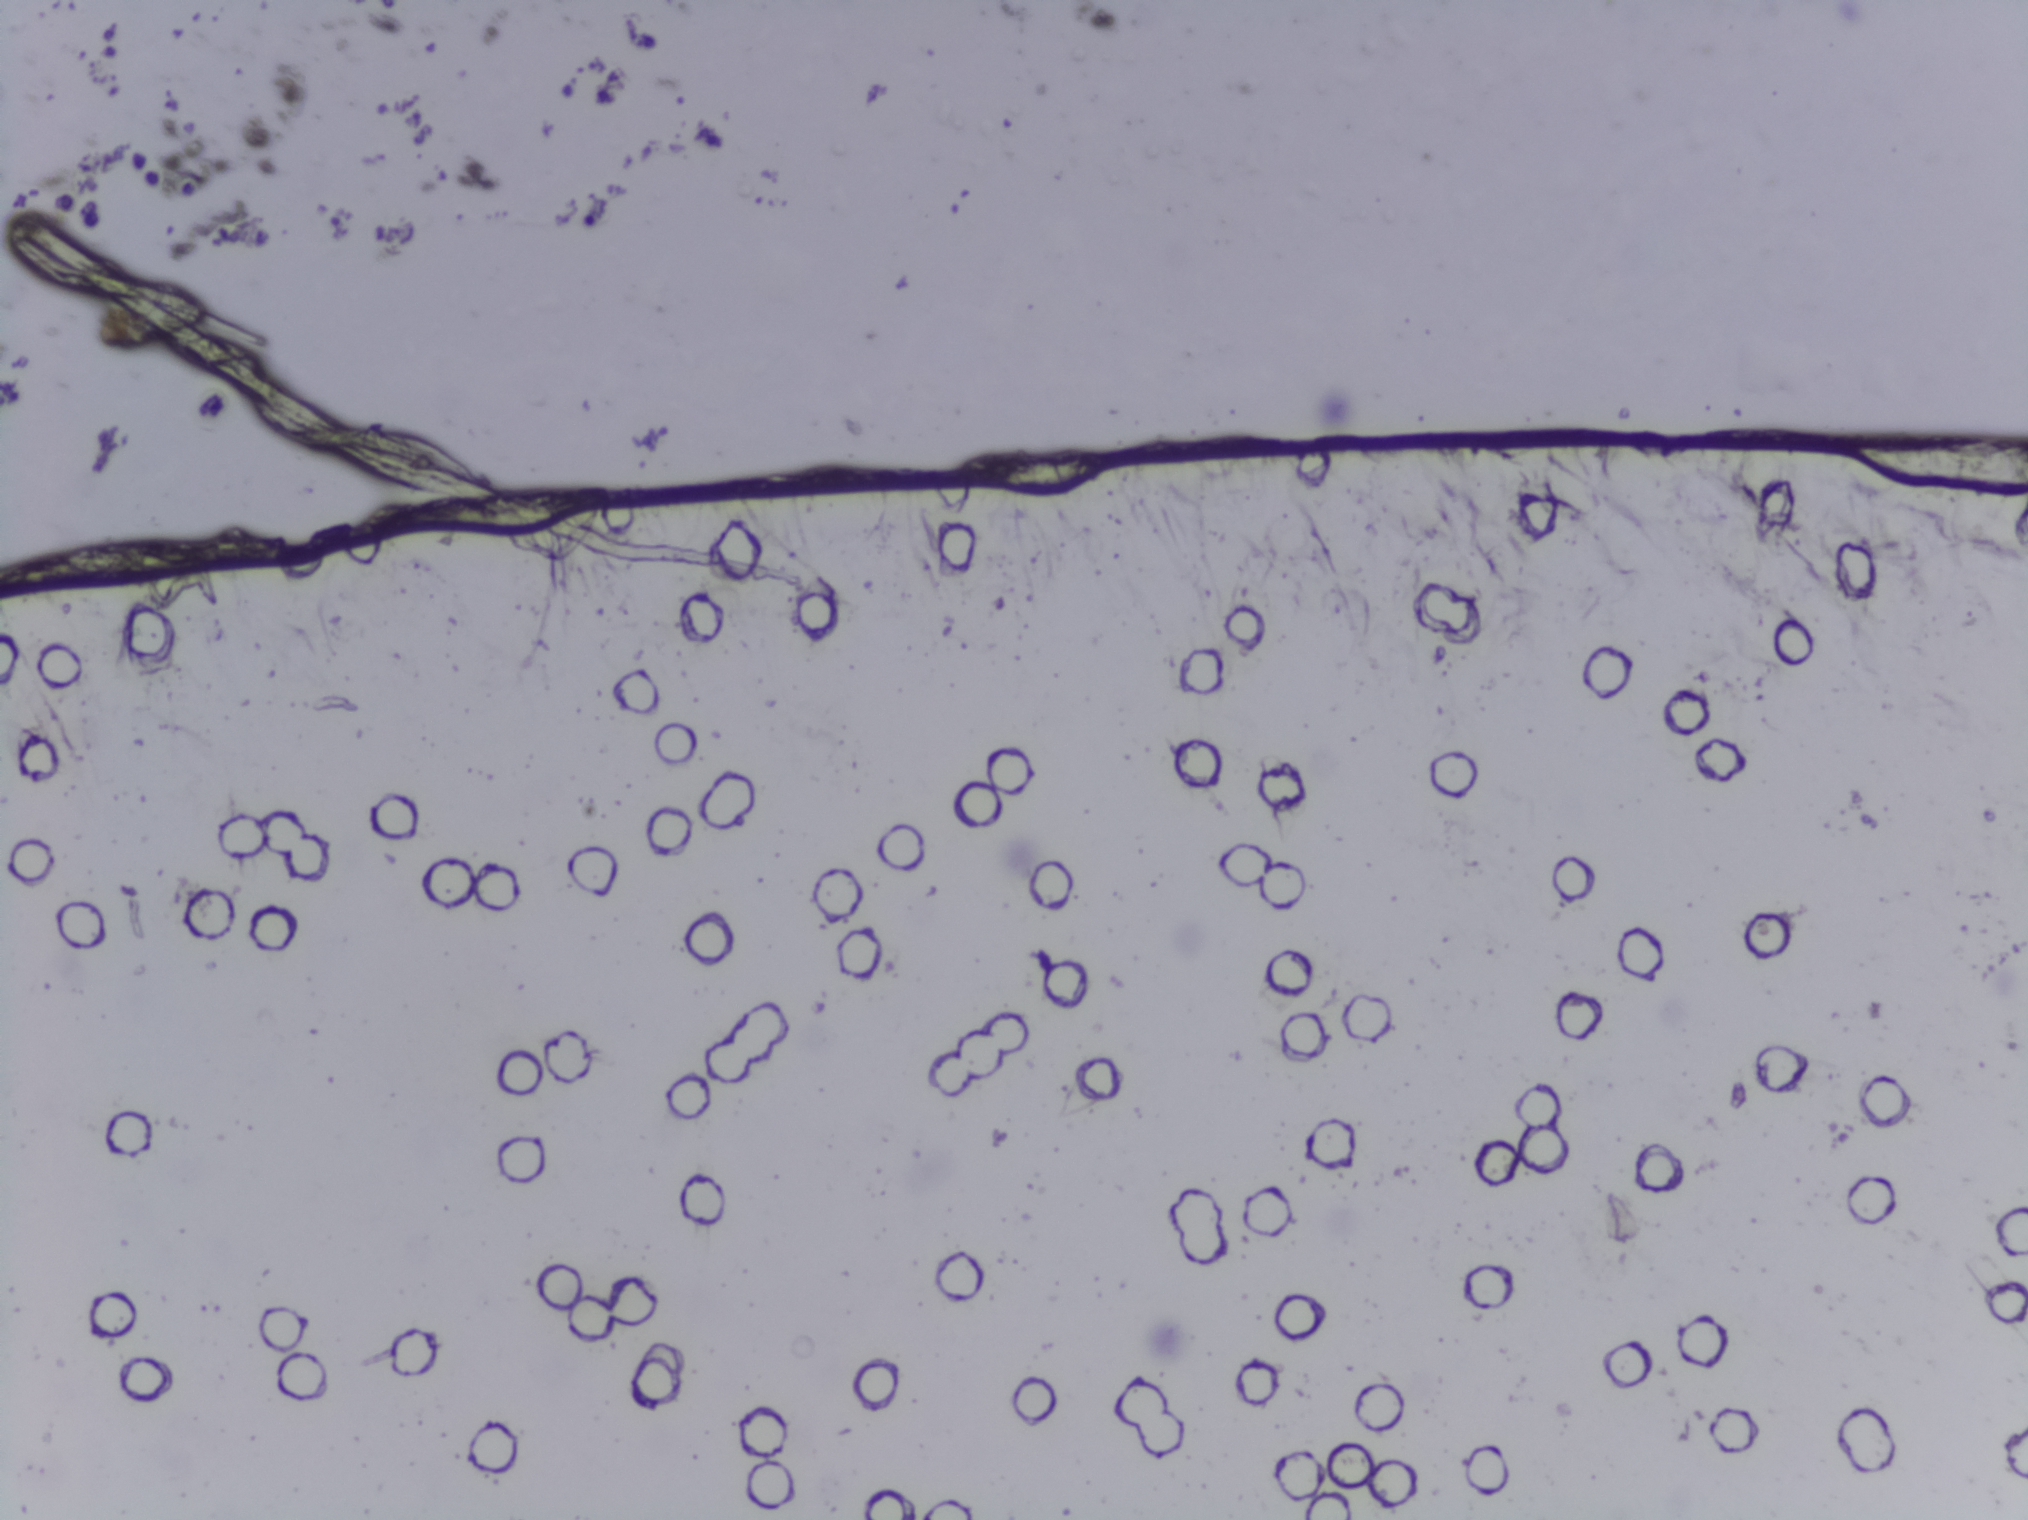
One field of view of a urine filter membrane, 4× objective, 2028 × 1520 pixels. Field of view: about 1.5 mm wide and 1.1 mm high.
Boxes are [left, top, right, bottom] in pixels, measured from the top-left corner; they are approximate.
The expert annotation marks no Schistosoma egg in this field of view.